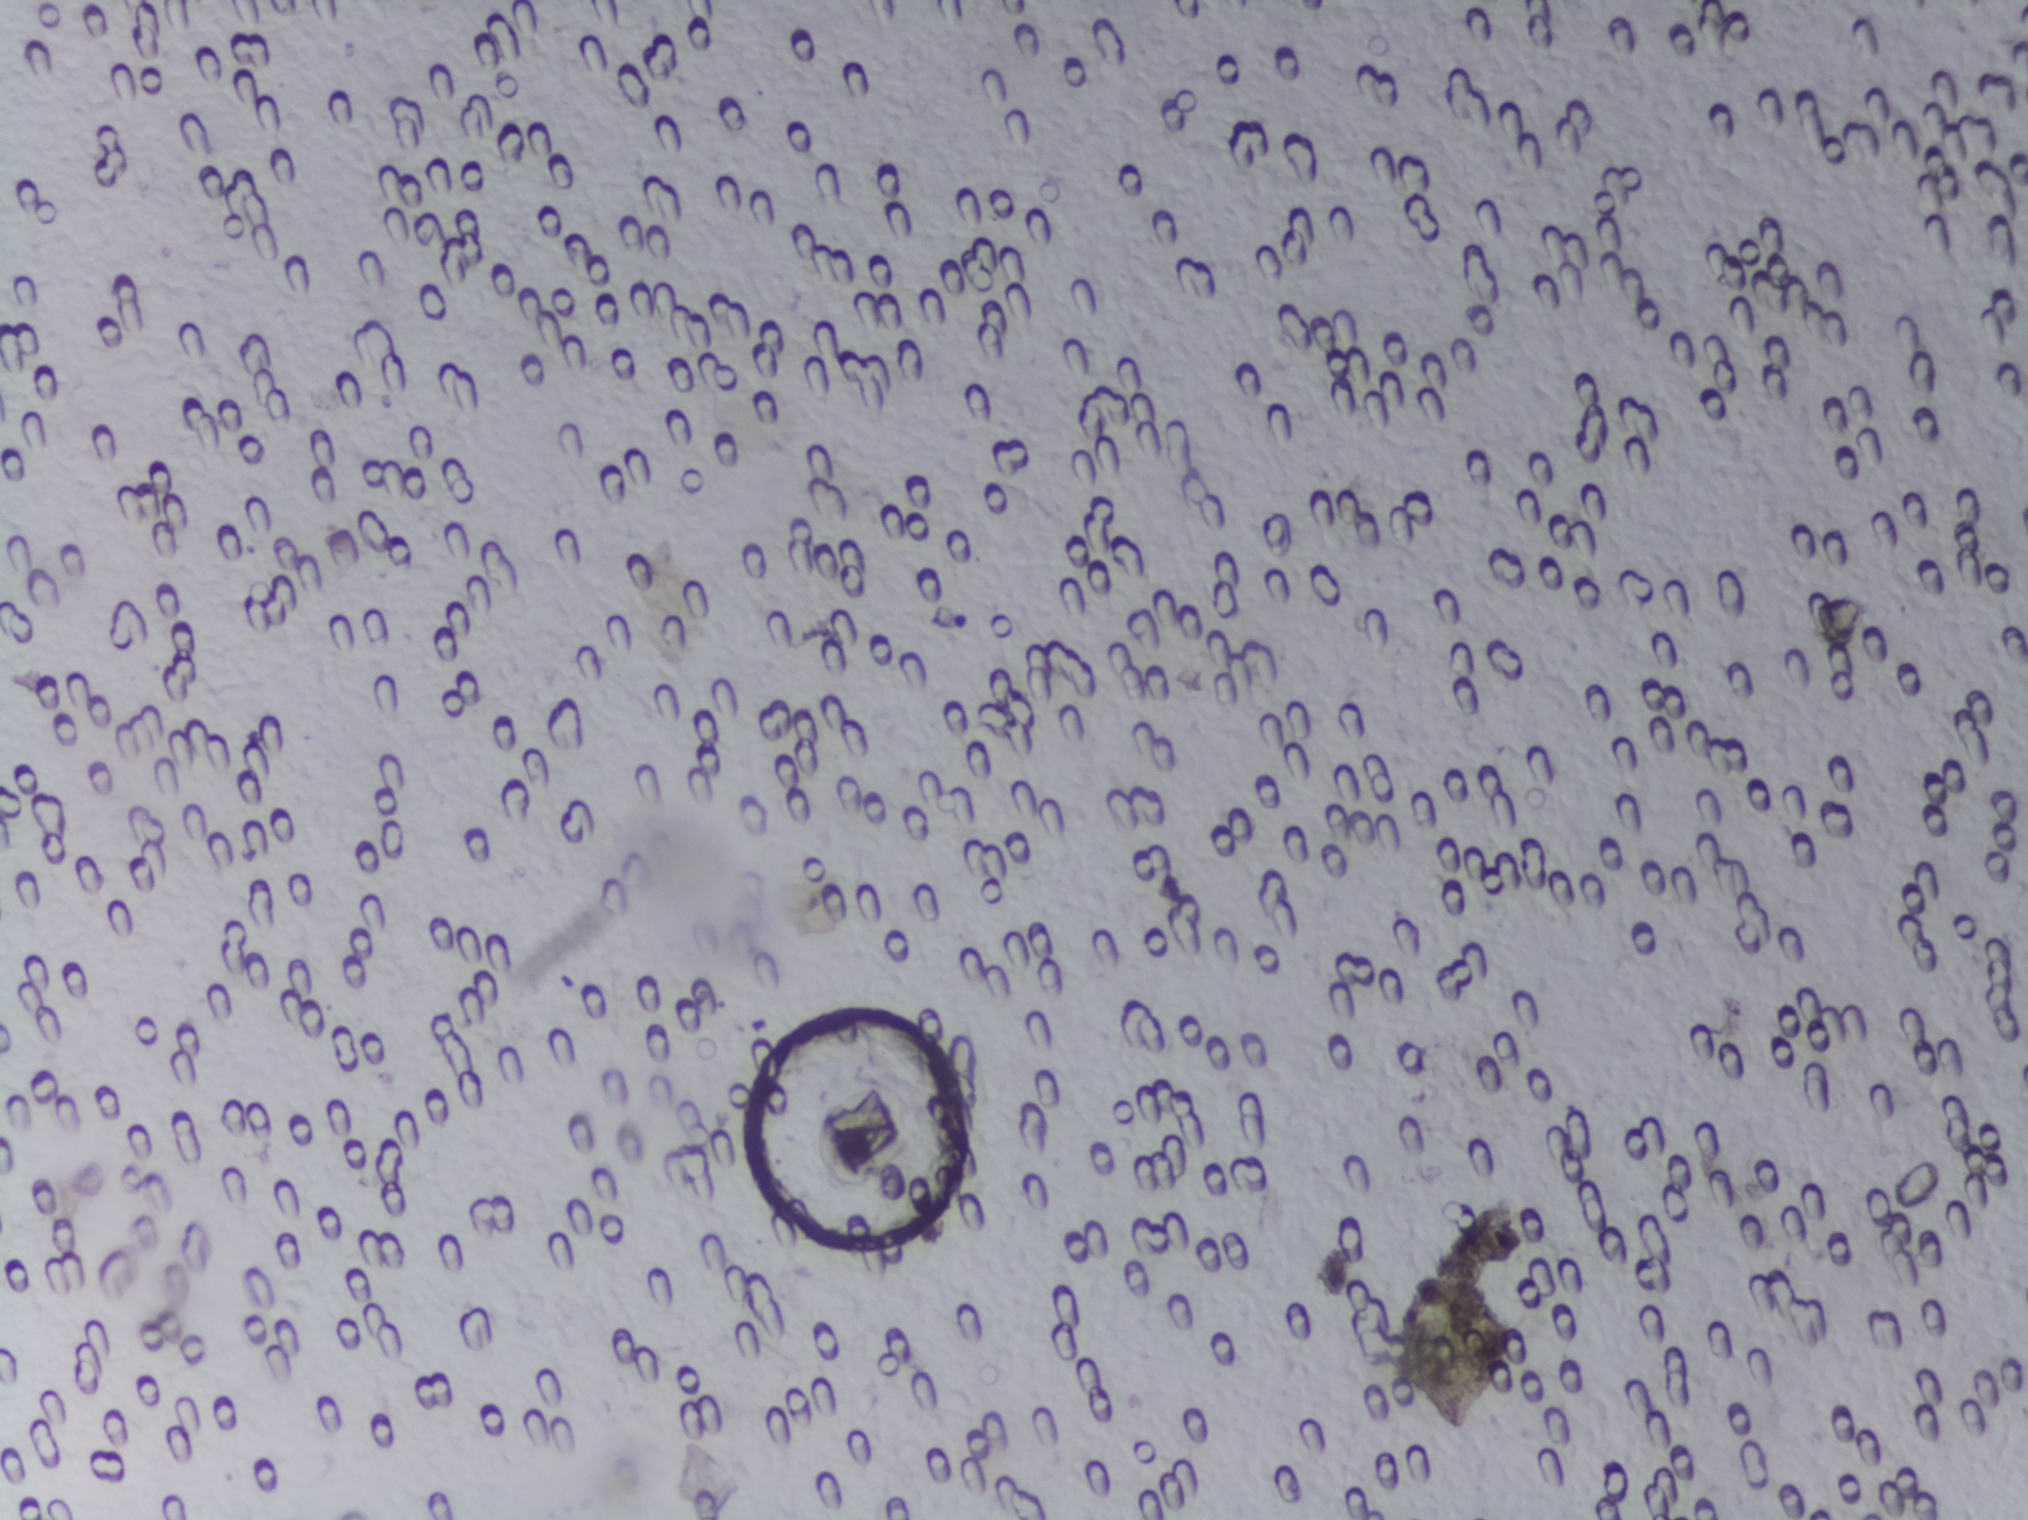
One field of view of a urine filter membrane, 4× objective, 2028 × 1520 pixels.
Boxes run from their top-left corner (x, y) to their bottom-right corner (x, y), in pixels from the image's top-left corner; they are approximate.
No area of this image was outlined as a Schistosoma egg.